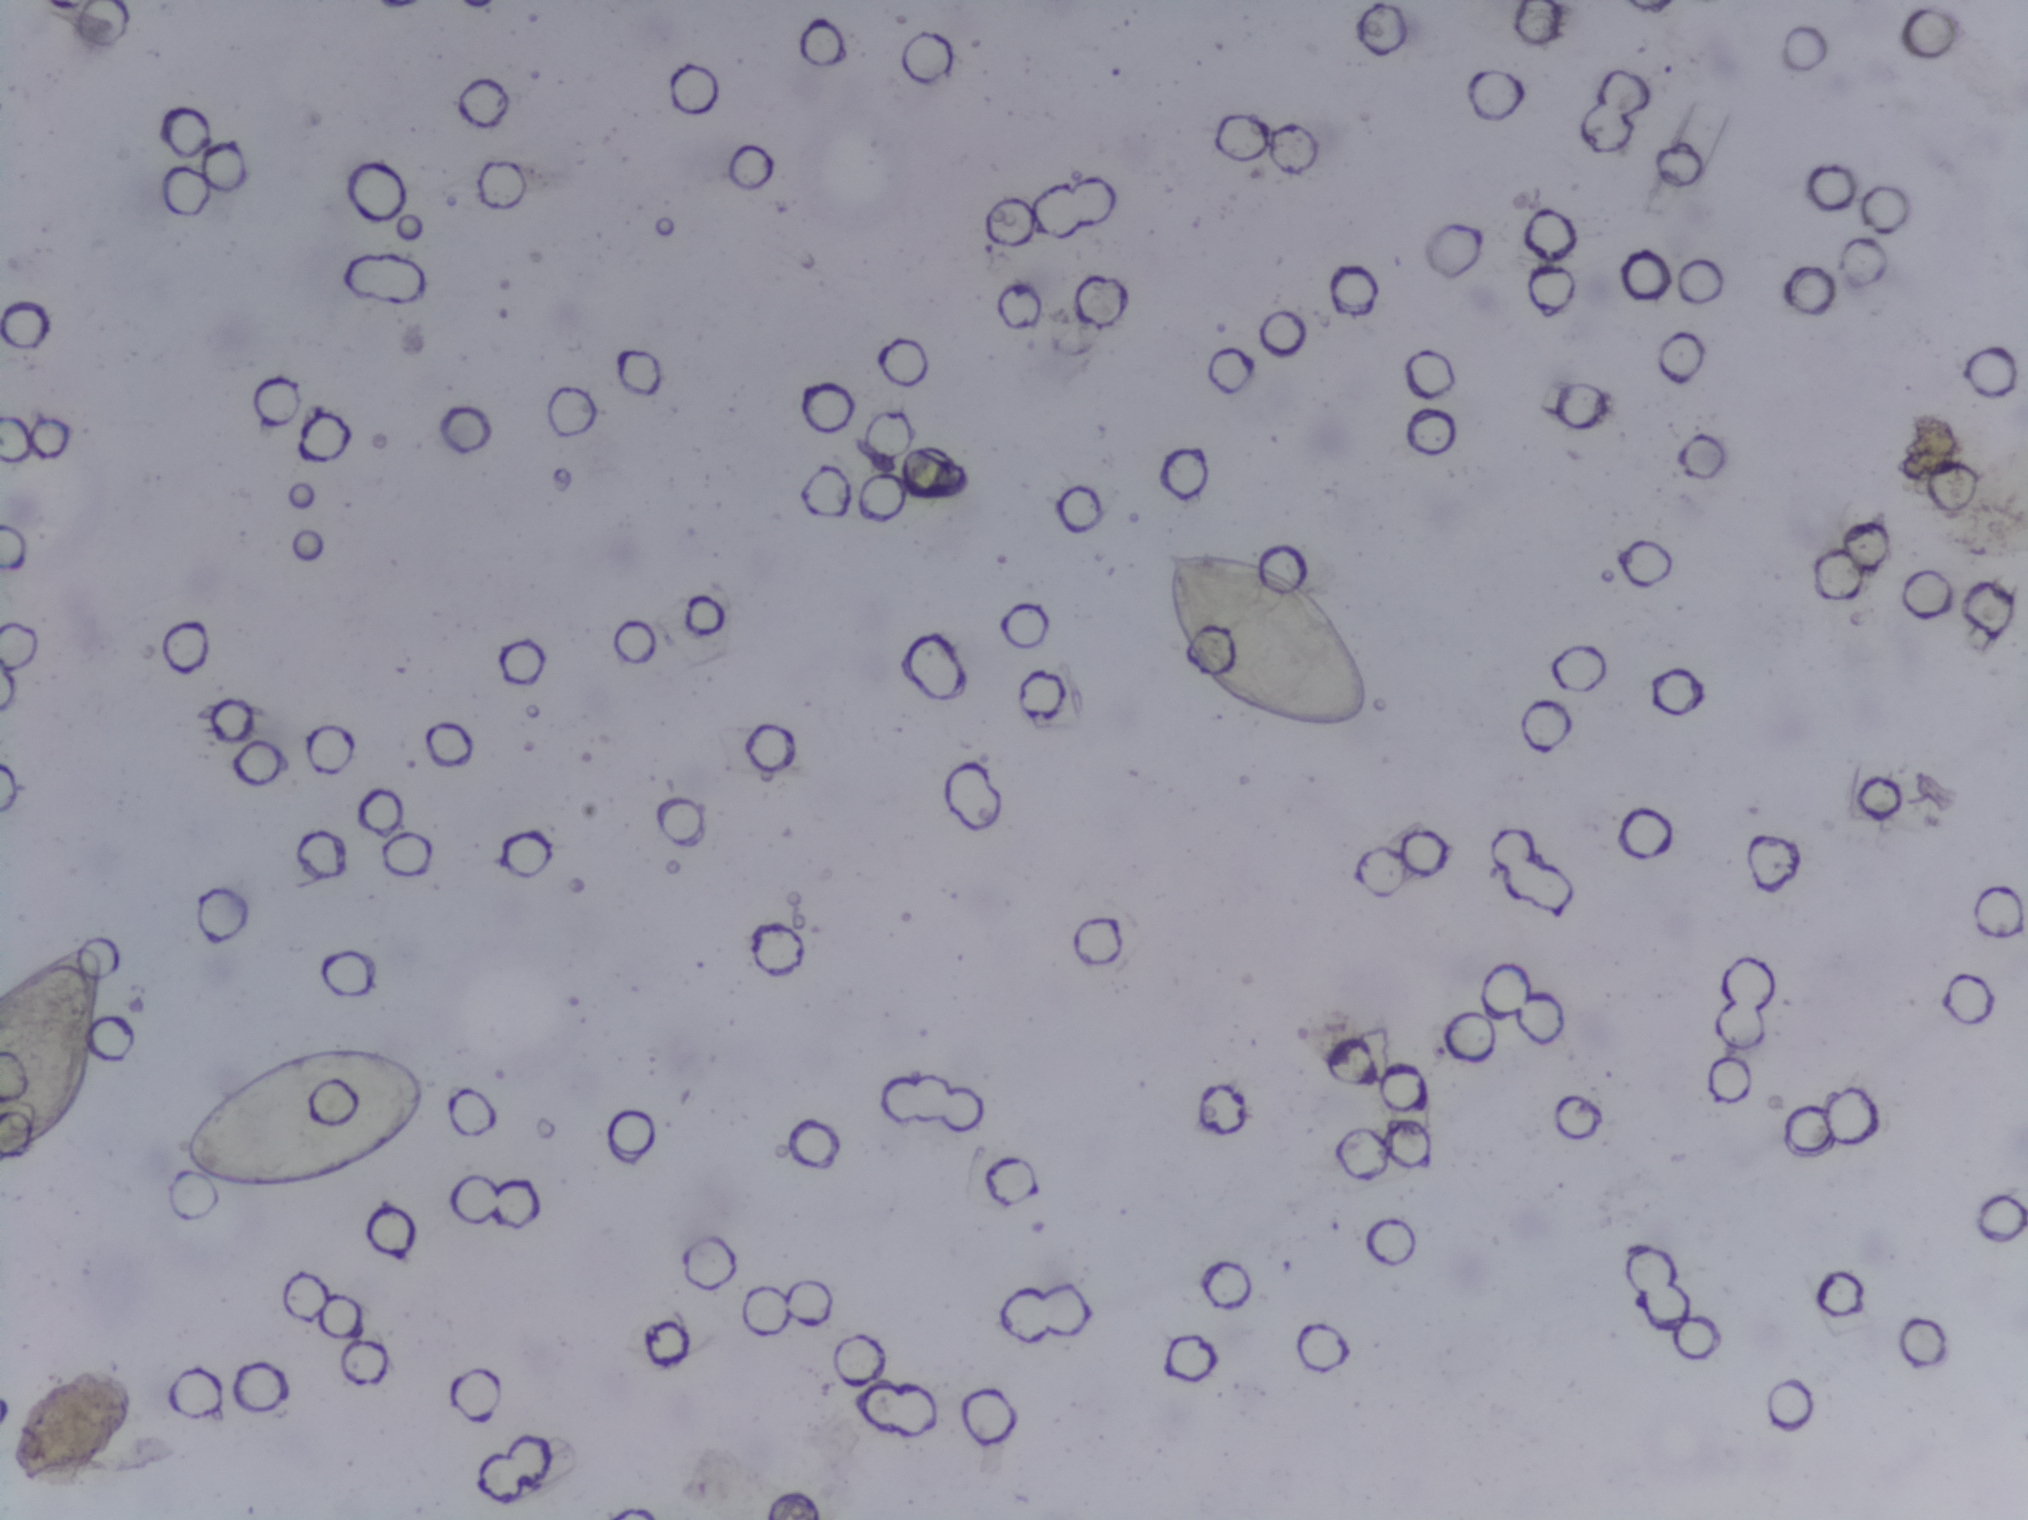
Photograph from an automated digital microscope: urine filter membrane, 4× objective. The image covers about 1.5 × 1.1 mm of the membrane.
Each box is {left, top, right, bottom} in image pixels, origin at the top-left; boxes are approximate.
The expert annotation outlines Schistosoma eggs at {0, 941, 103, 1166} (reaching the left edge of the frame); {182, 1043, 439, 1196}; {1162, 545, 1369, 732}. An outlined area can hold more than one egg.